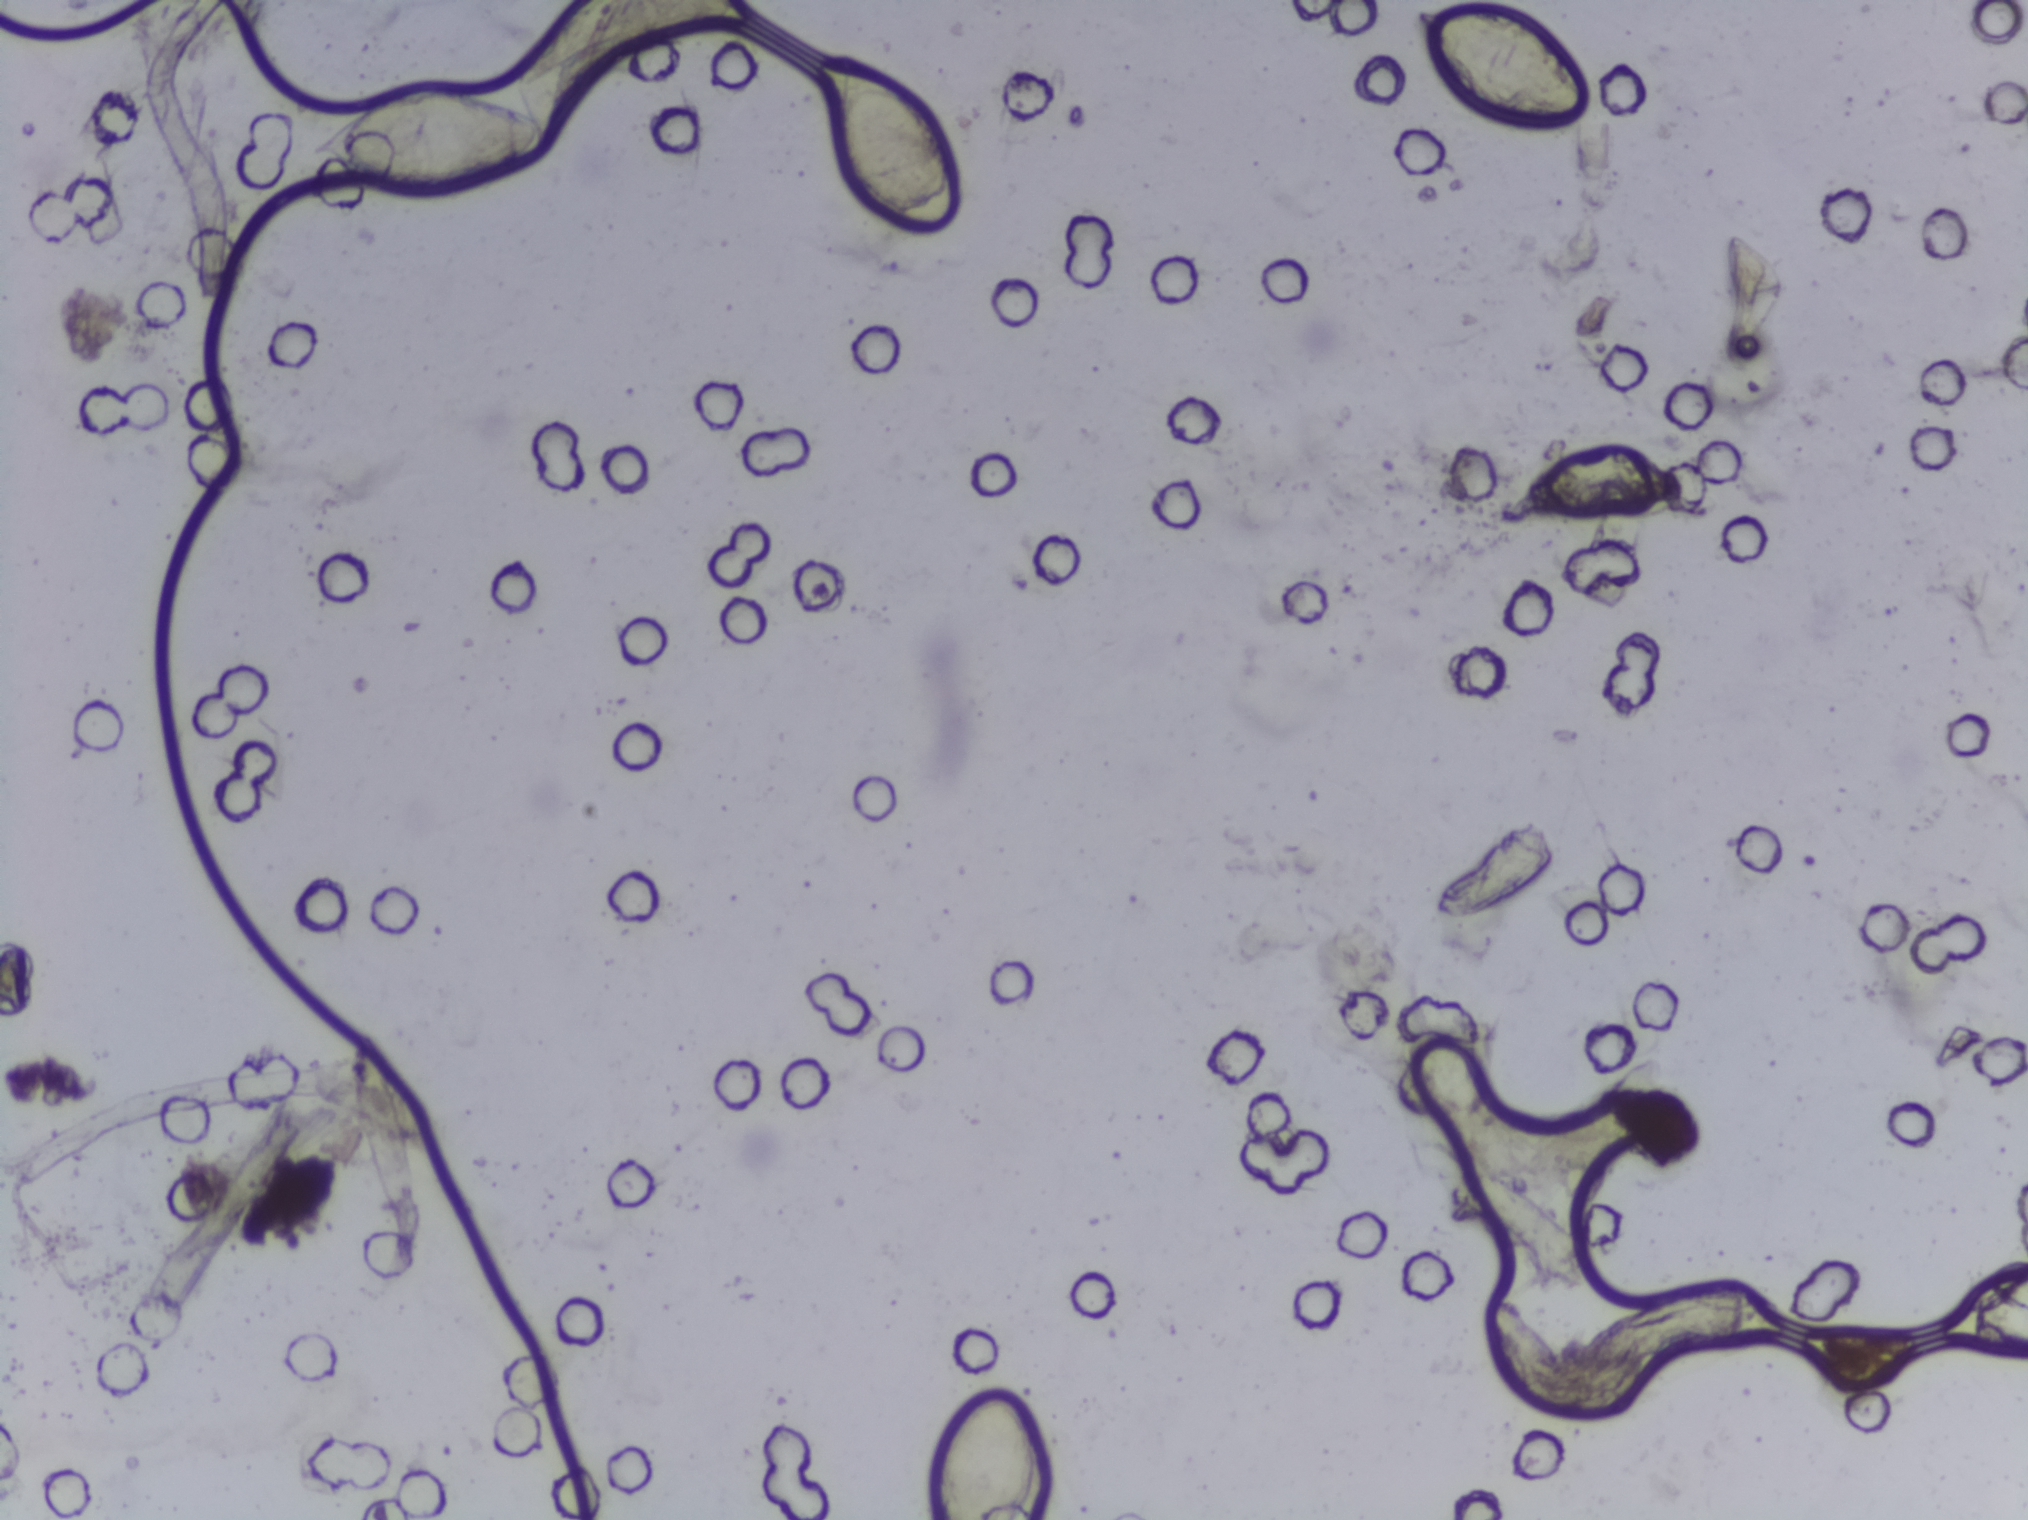
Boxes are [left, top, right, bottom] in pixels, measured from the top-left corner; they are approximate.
Schistosoma eggs are outlined in the expert annotation at [313, 83, 548, 200]; [826, 50, 960, 235]; [930, 1386, 1042, 1519] (reaching the bottom edge of the frame); [1411, 0, 1592, 128] (reaching the top edge of the frame). A single outlined area may contain several eggs.
Photograph from an automated digital microscope: urine filter membrane, 4× objective.